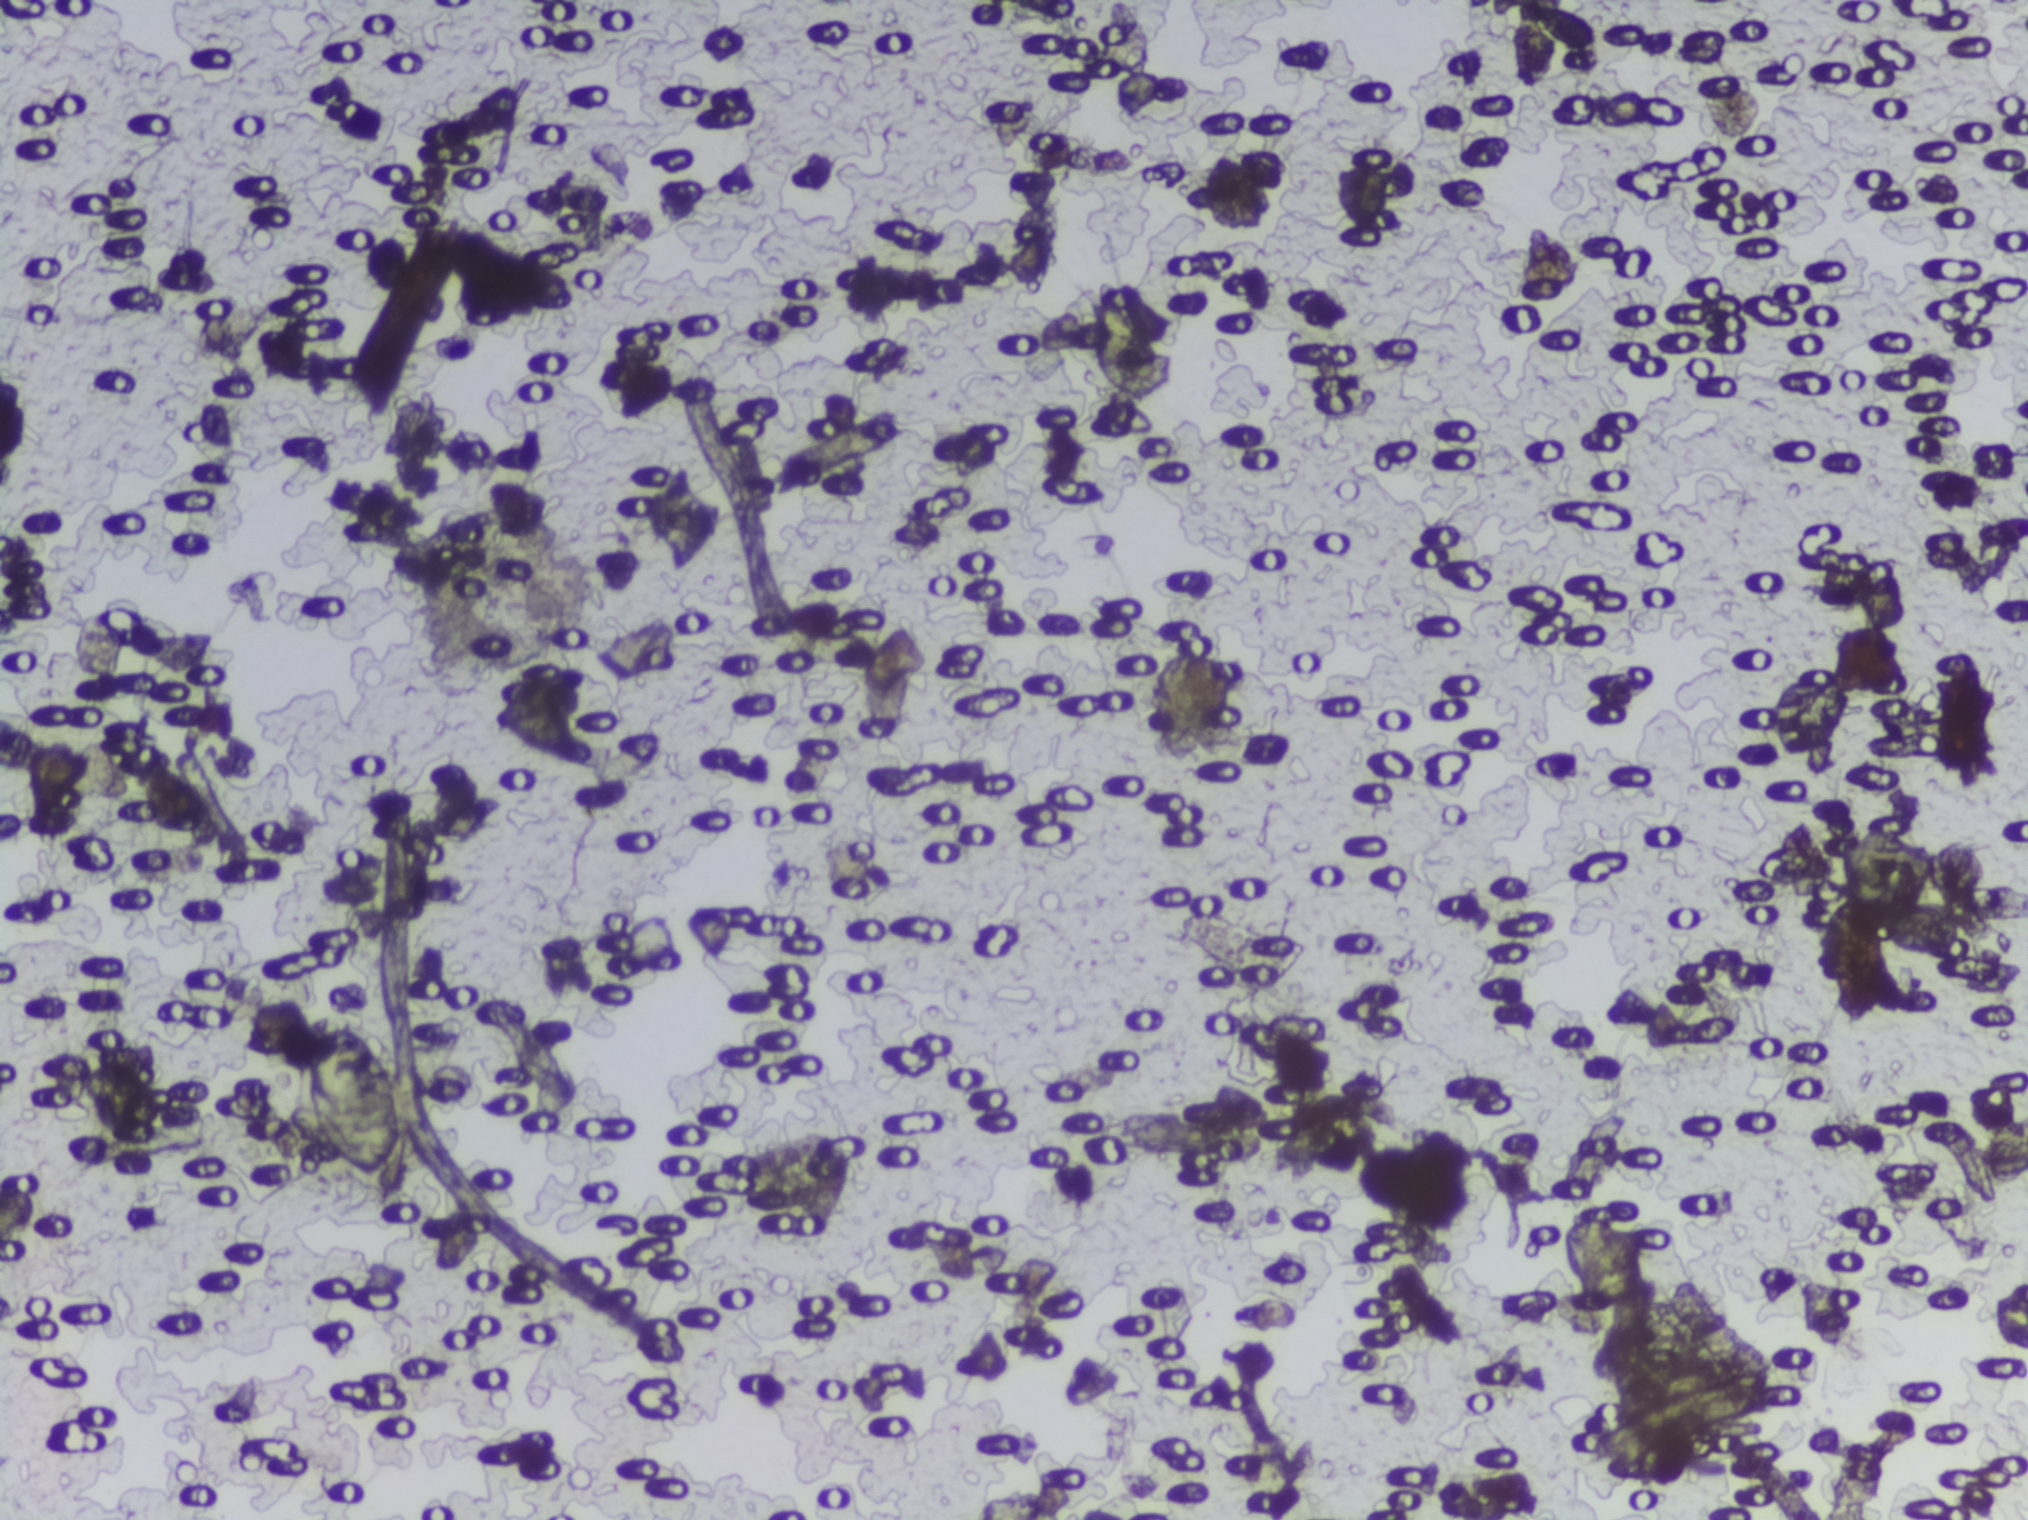
Photomicrograph of a urine filtration membrane, 4× objective.
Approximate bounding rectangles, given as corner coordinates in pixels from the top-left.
Areas outlined as Schistosoma eggs: (x1=287, y1=1006, x2=407, y2=1191). Eggs that touch can end up inside the same outlined area.